Urine filtration membrane under a 4× objective, photographed by an automated digital microscope.
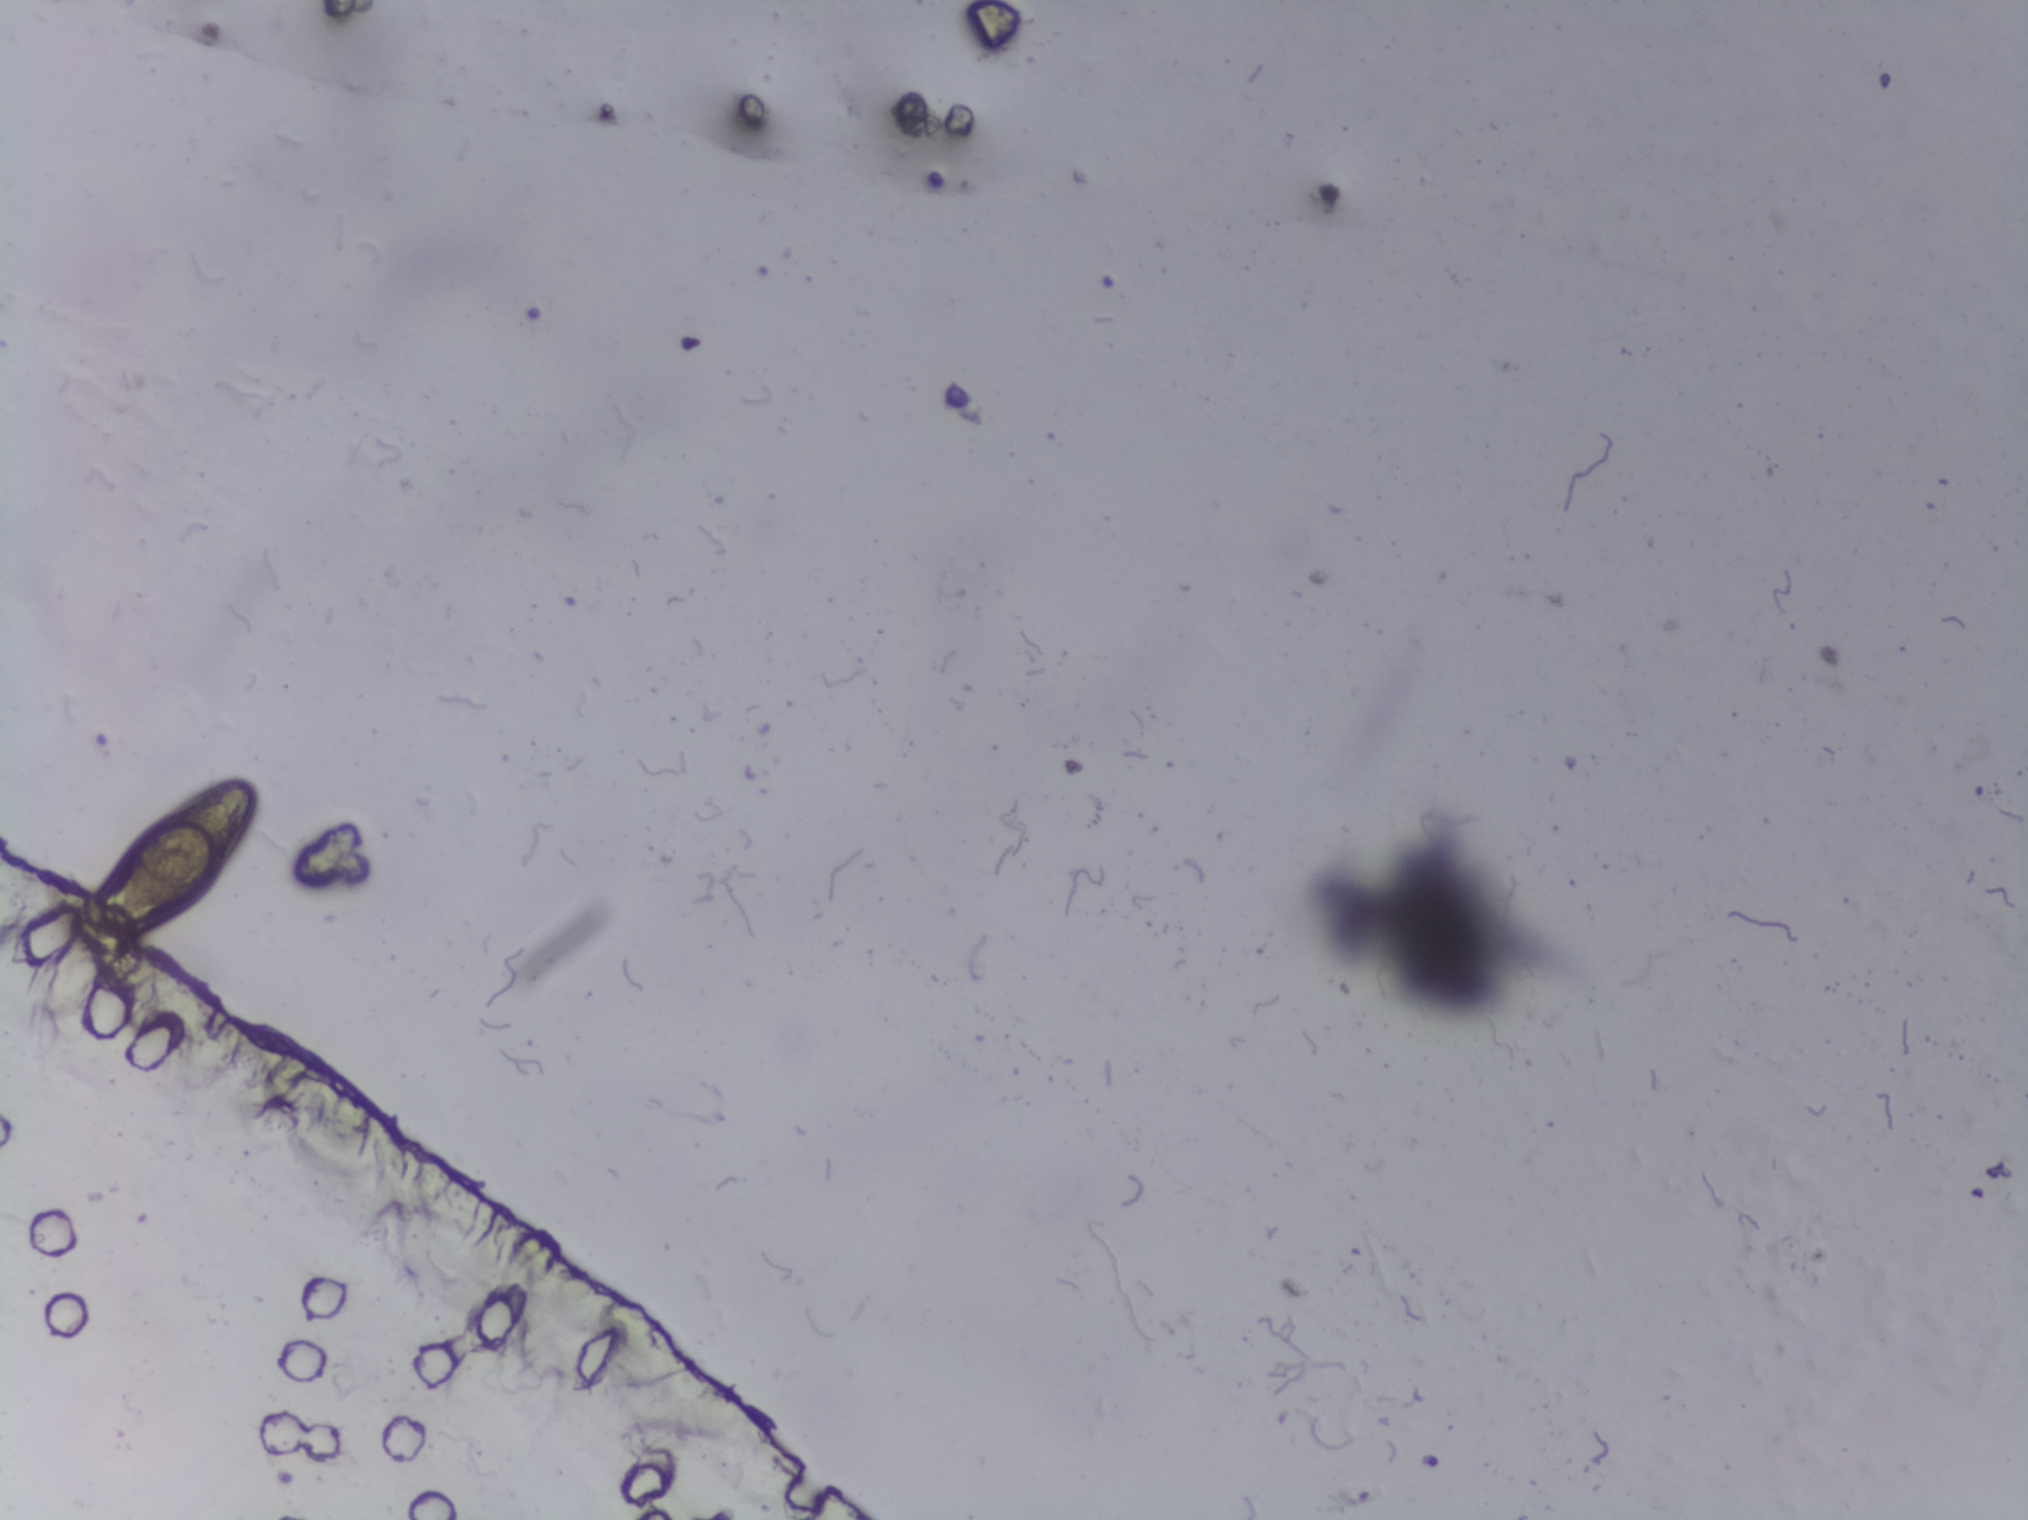
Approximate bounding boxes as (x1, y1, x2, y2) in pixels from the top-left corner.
Schistosoma eggs are outlined in one area of this image: (101, 773, 260, 933). Marked pixels, not the box around them: about 0.5% of the image. Eggs that touch can end up inside the same outlined area.